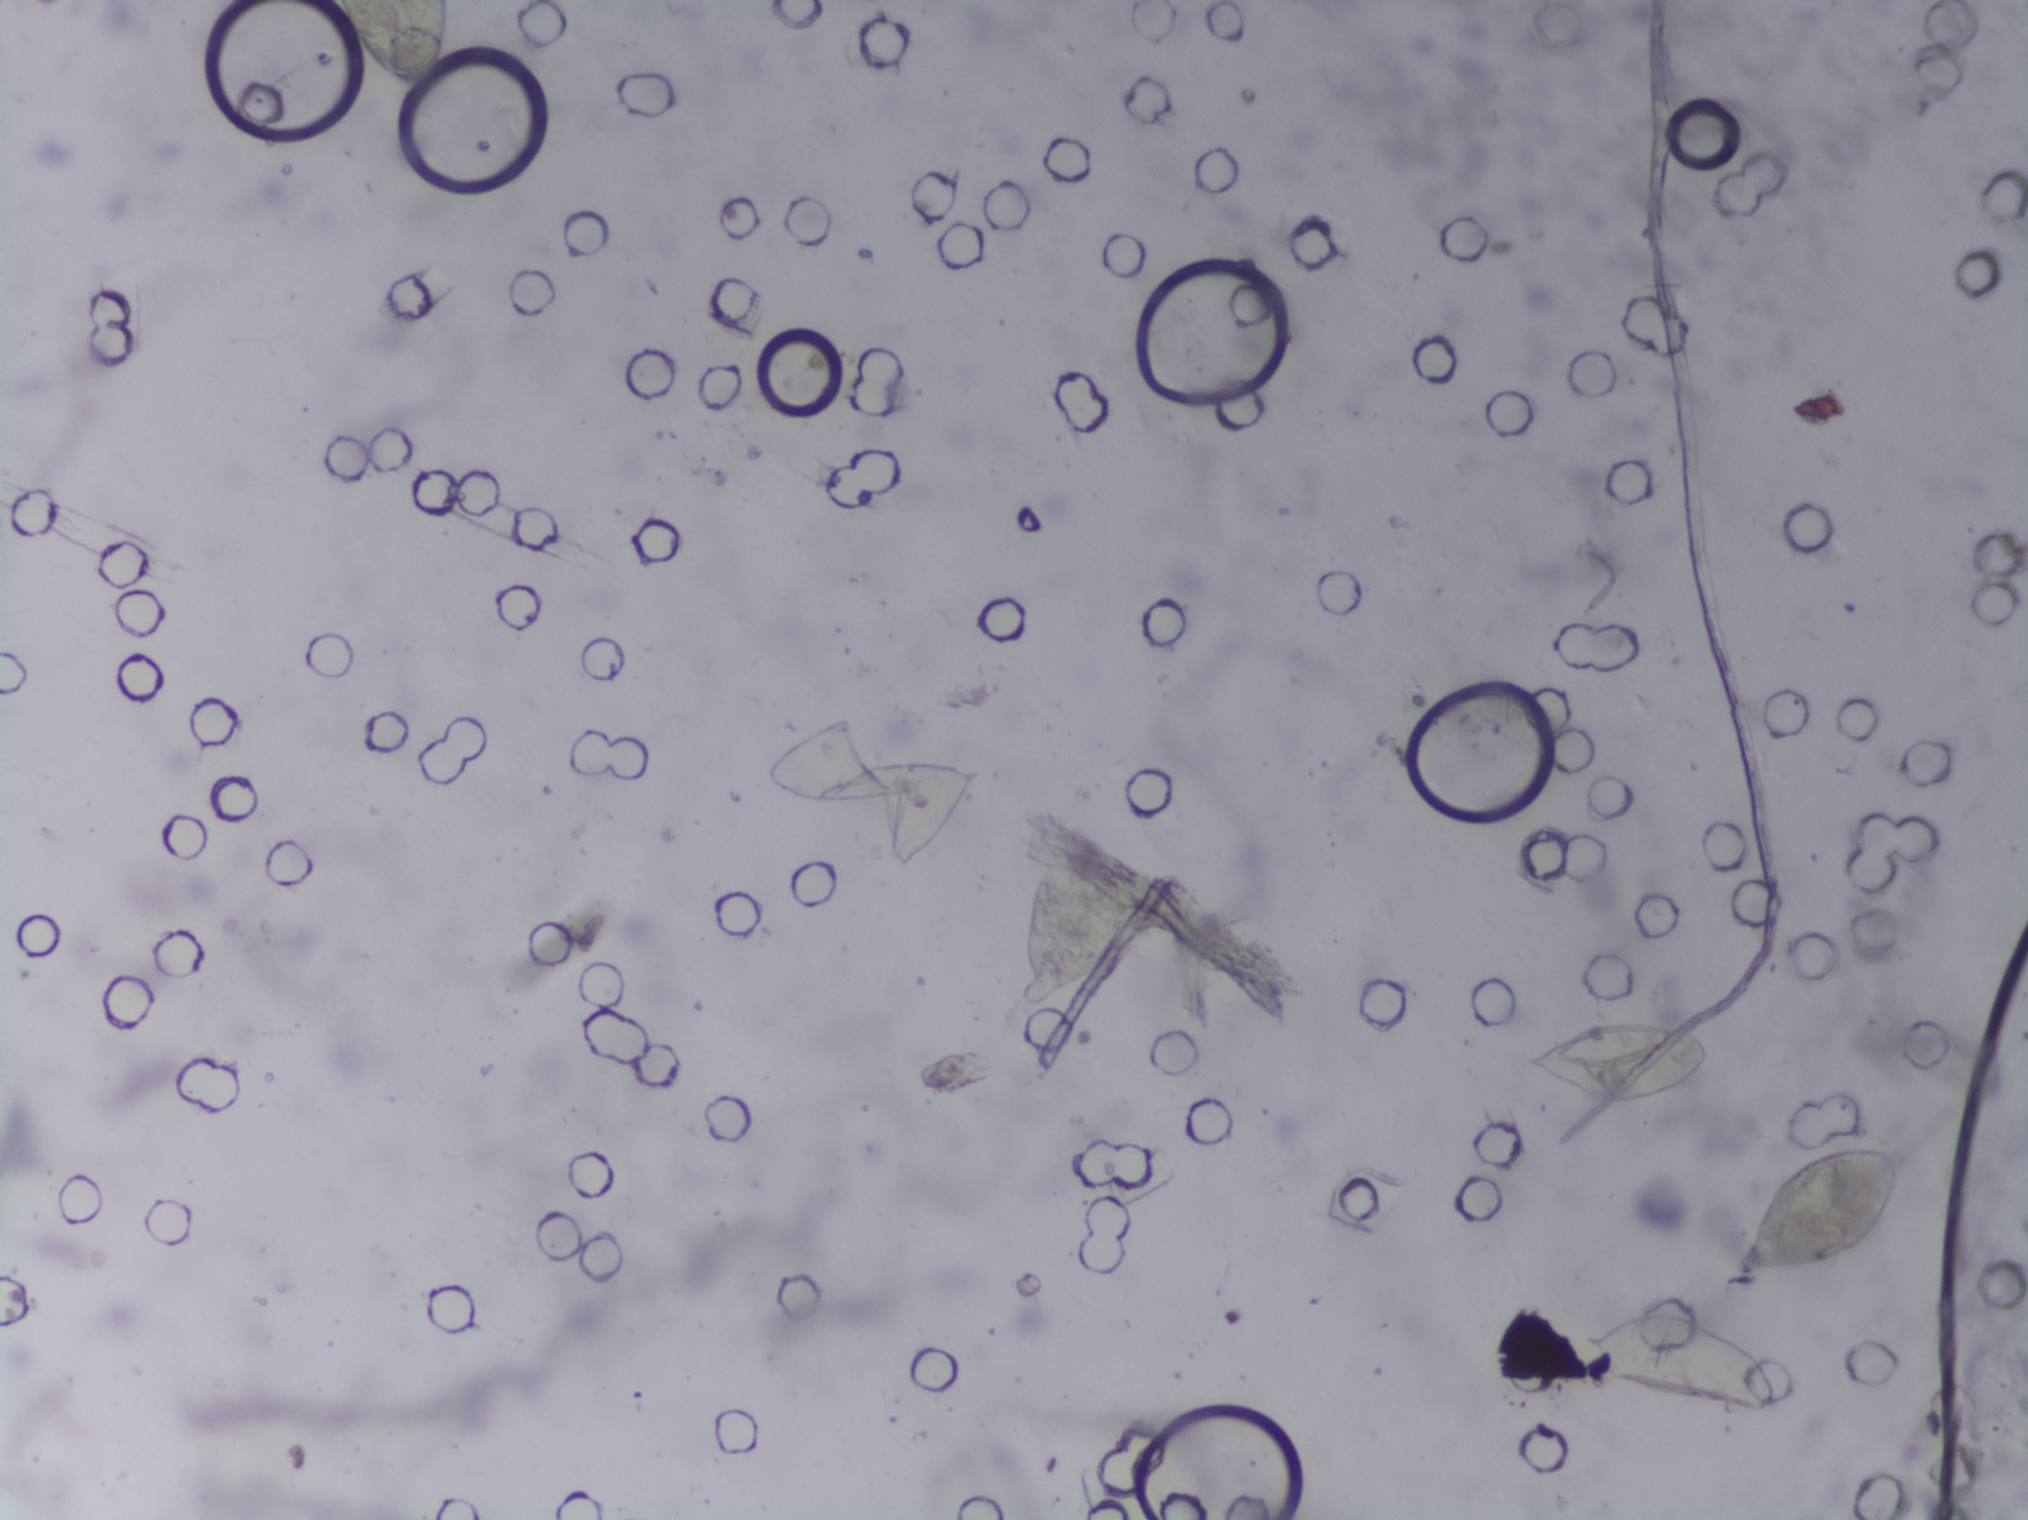
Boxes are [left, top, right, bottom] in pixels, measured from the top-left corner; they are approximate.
The expert annotation outlines Schistosoma eggs at [329, 0, 451, 95] (reaching the top edge of the frame); [1520, 1015, 1711, 1114]; [1577, 1305, 1778, 1414]; [1737, 1142, 1913, 1284]. An outlined area can hold more than one egg. Any one outlined egg may, rarely, be S. mansoni rather than S. haematobium.
One field of view of a urine filter membrane, 4× objective, 2028 × 1520 pixels.